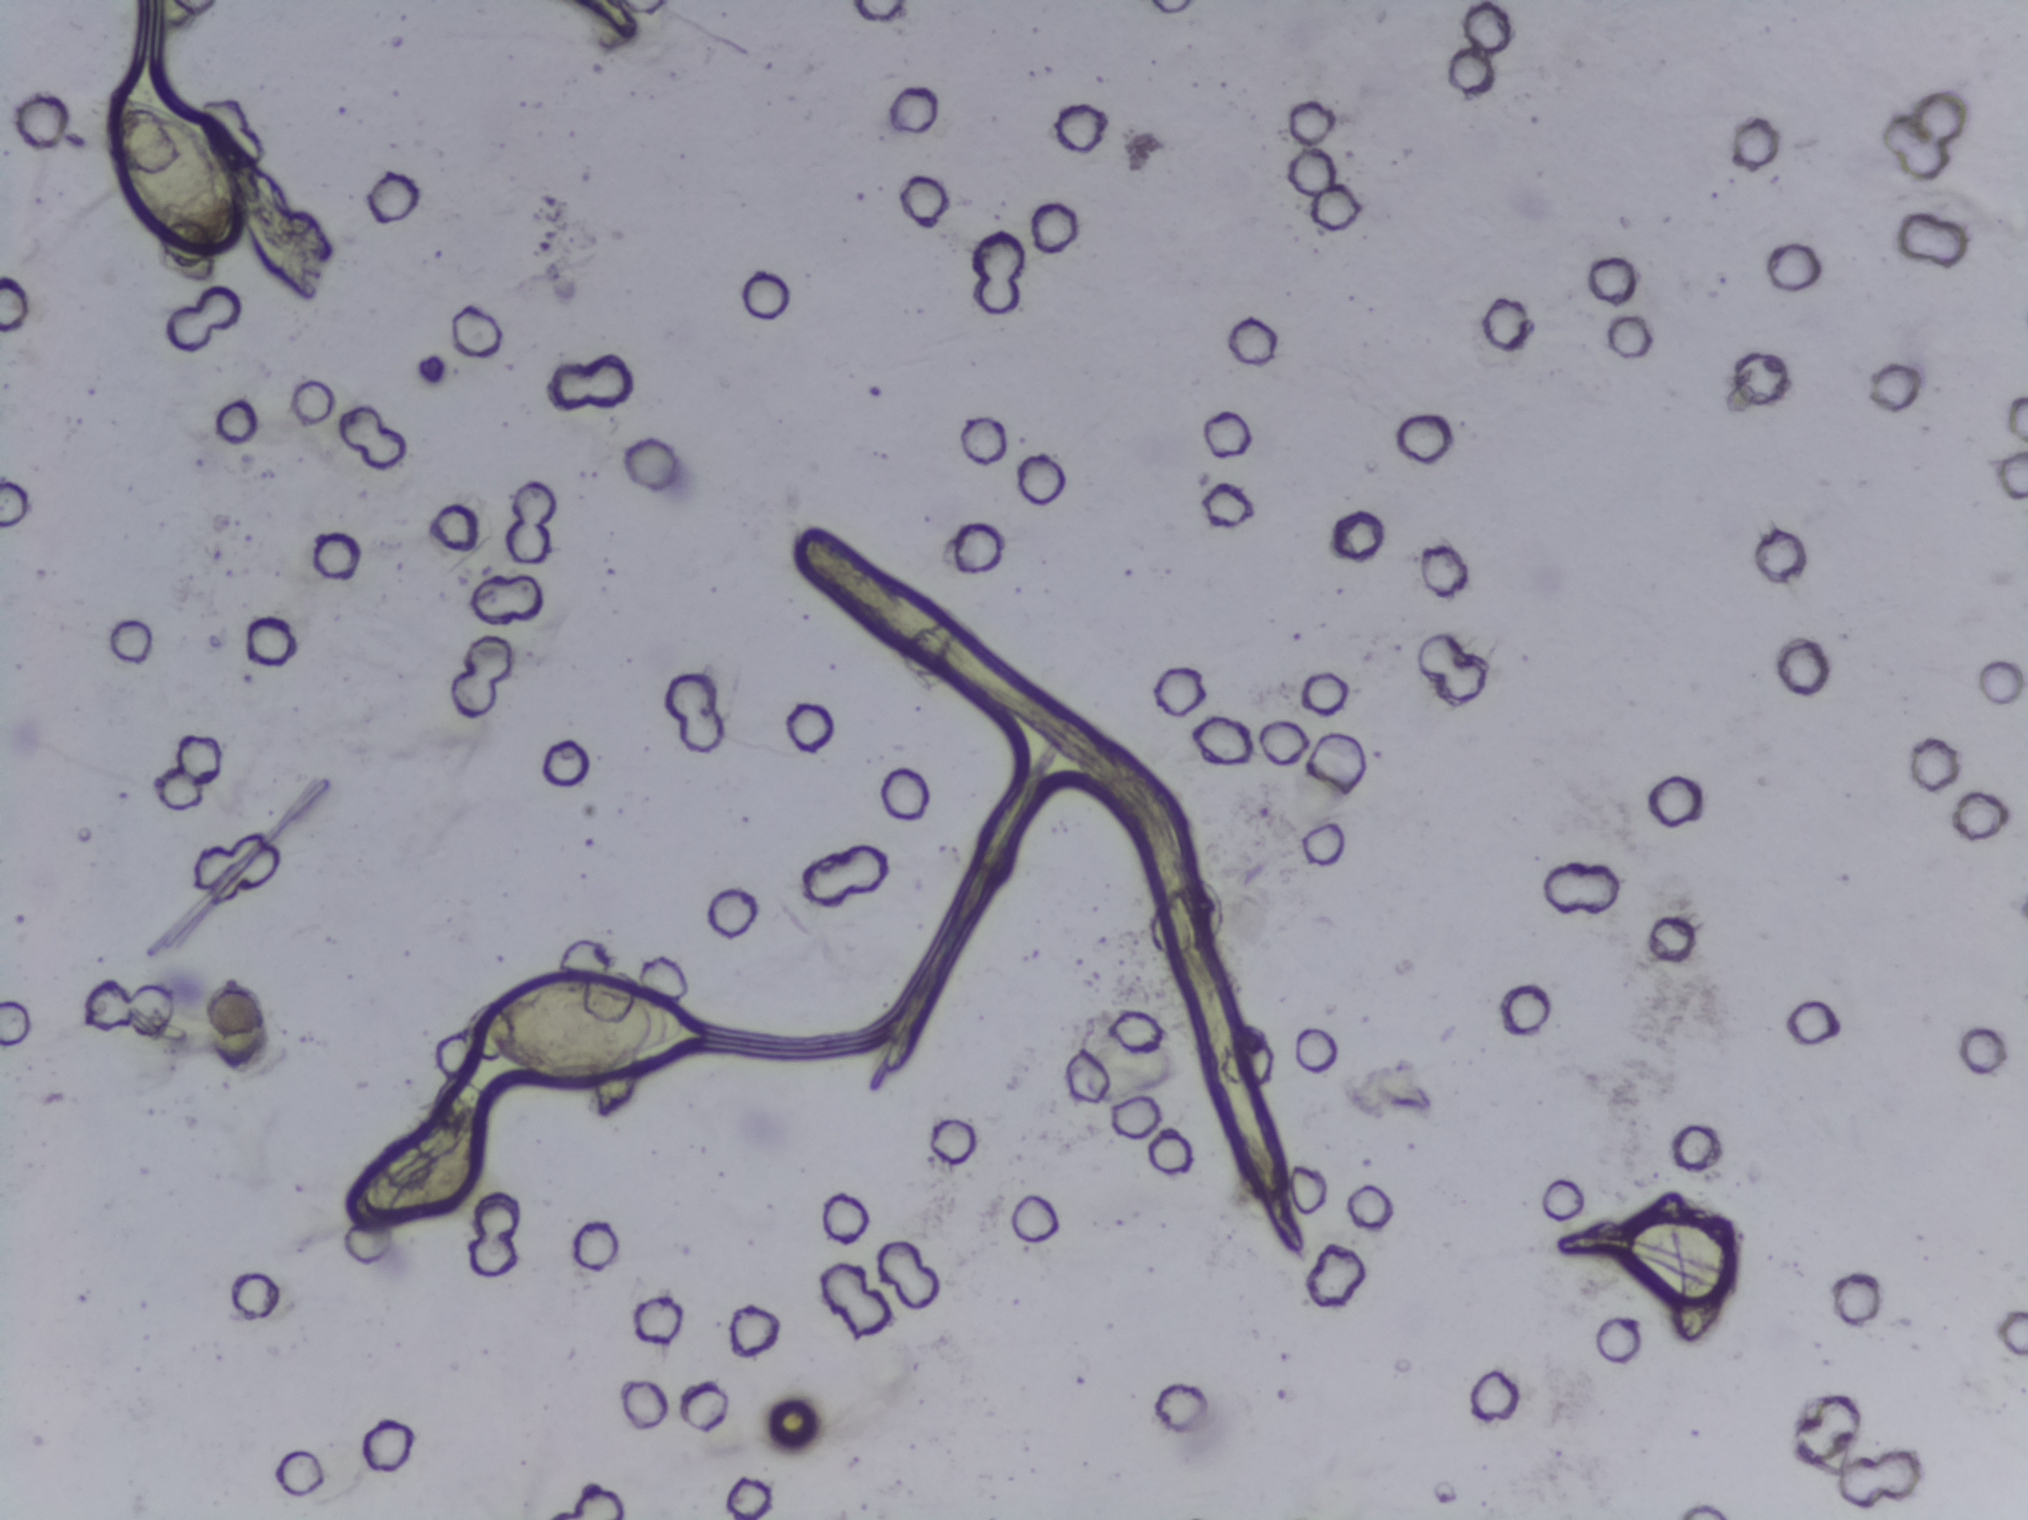
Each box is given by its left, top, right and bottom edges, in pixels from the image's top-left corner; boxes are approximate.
Schistosoma eggs are outlined in two areas of this image, listed from left to right: (left=106, top=90, right=245, bottom=251) and (left=459, top=971, right=704, bottom=1081). A single outlined area may contain several eggs.
One field of view of a urine filter membrane, 4× objective, 2028 × 1520 pixels.